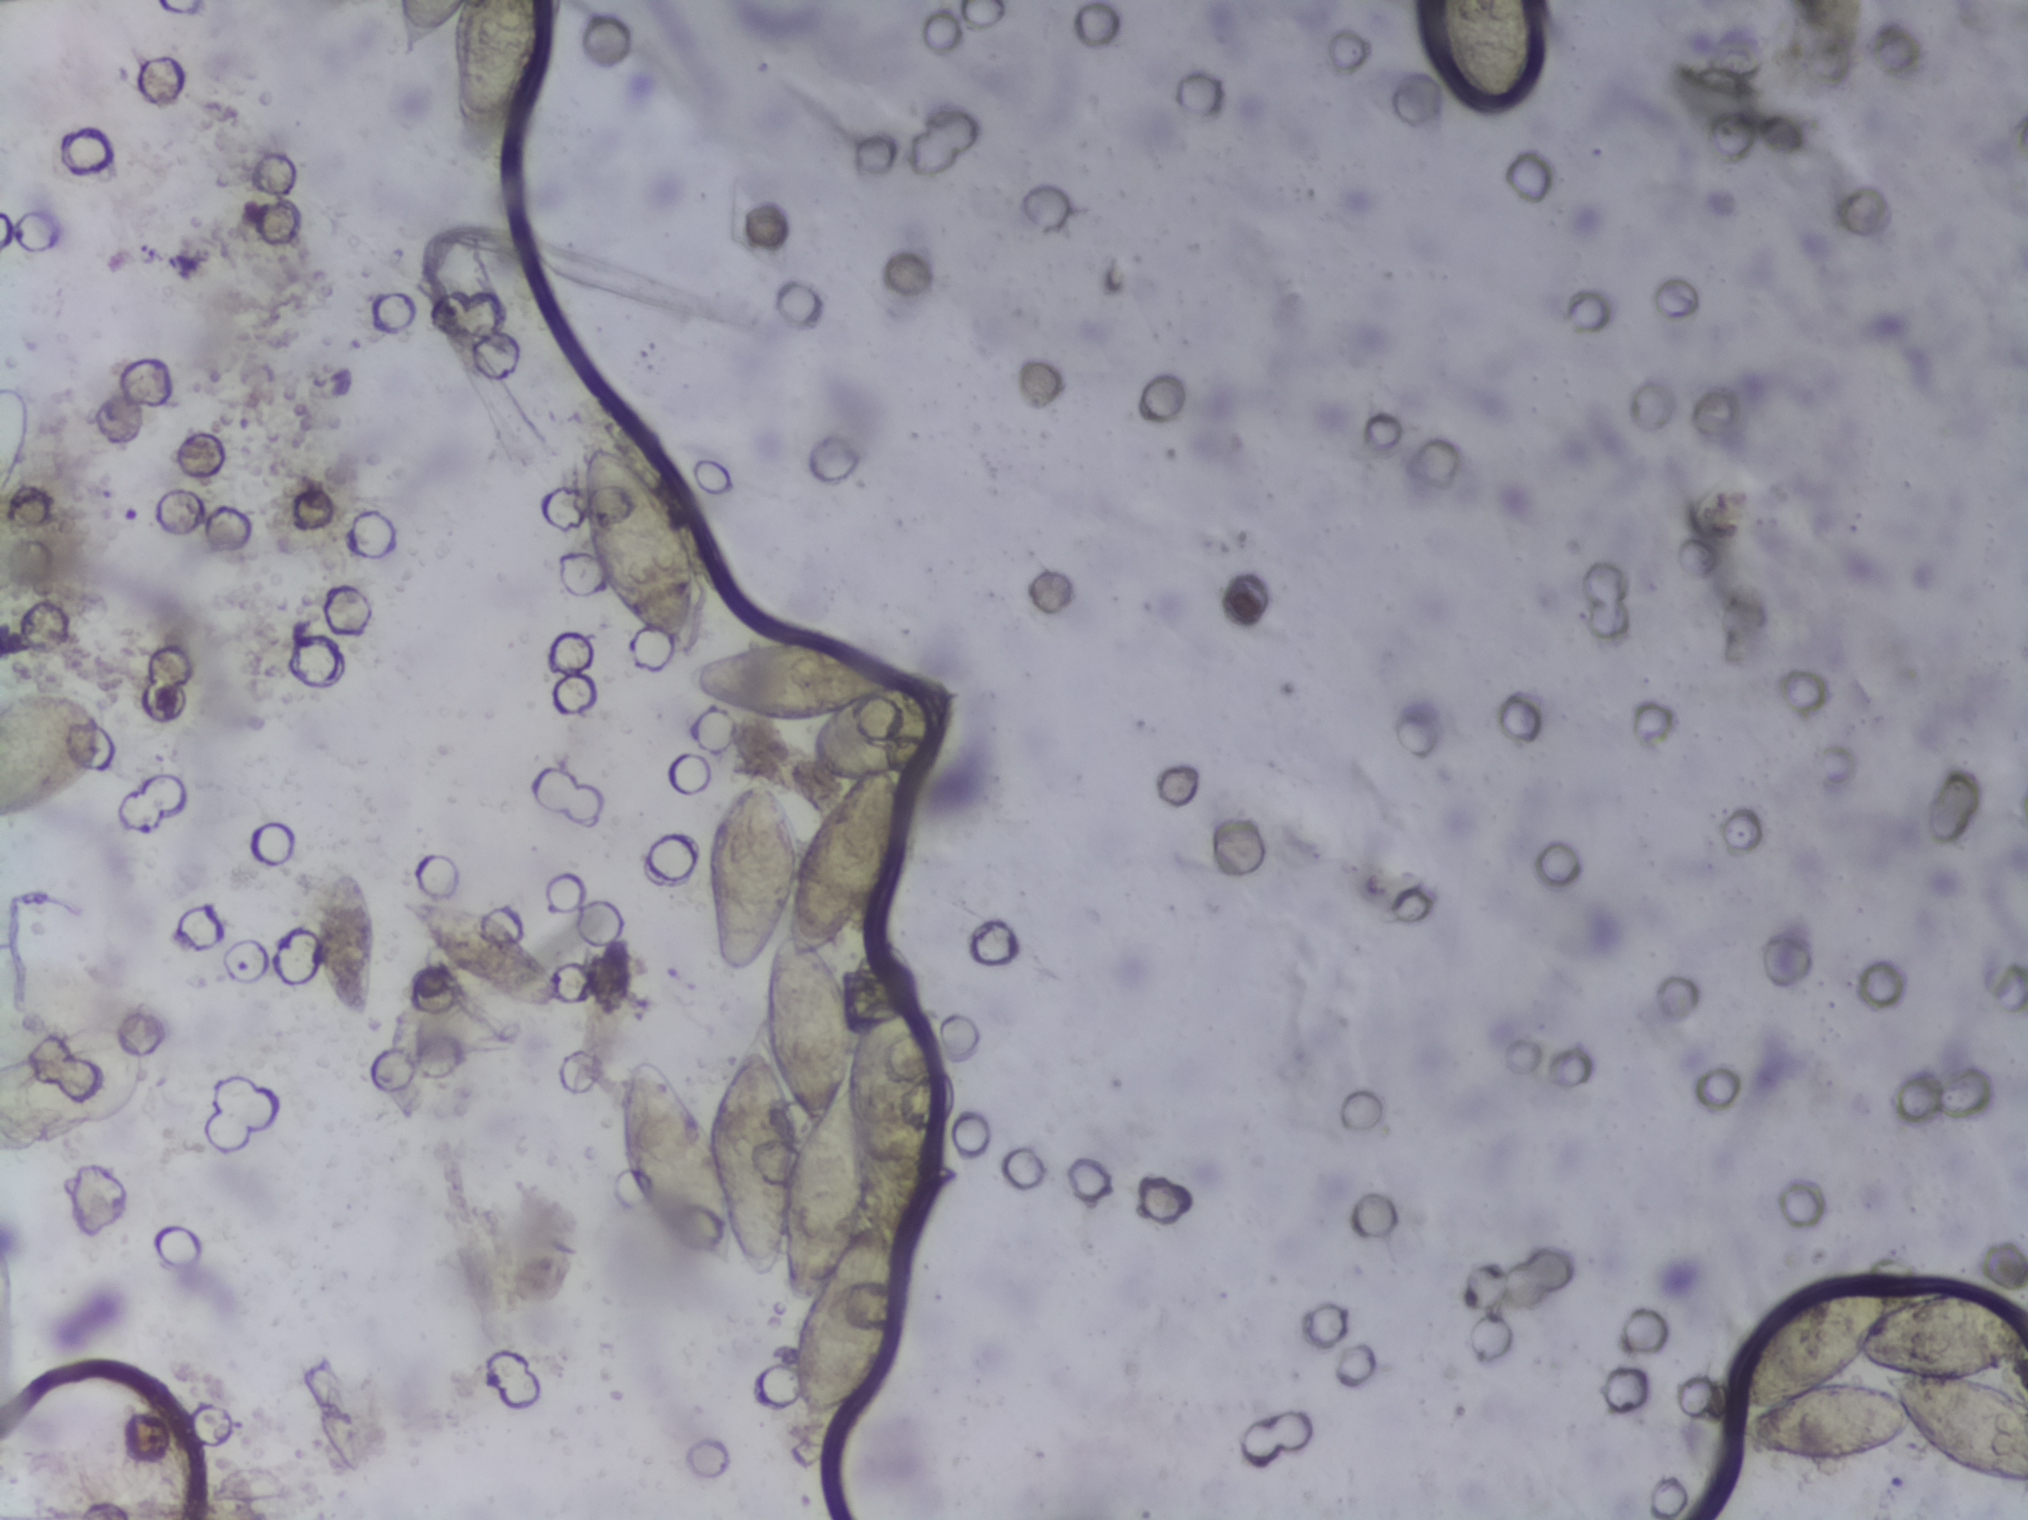
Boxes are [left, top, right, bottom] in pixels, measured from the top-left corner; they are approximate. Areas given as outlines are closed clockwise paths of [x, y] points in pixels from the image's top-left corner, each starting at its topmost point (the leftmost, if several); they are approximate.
The expert annotation outlines Schistosoma eggs in eight areas, left to right: box [0, 681, 102, 815] (reaching the left edge of the frame); box [310, 868, 380, 1021]; box [391, 0, 567, 141] (reaching the top edge of the frame); box [393, 892, 568, 1017]; box [579, 442, 698, 661]; outline [767, 636], [827, 636], [886, 658], [908, 678], [946, 678], [967, 690], [965, 711], [949, 738], [907, 775], [900, 851], [879, 909], [835, 950], [851, 988], [856, 1025], [886, 964], [913, 969], [943, 995], [955, 1016], [957, 1084], [929, 1230], [917, 1257], [905, 1265], [907, 1292], [894, 1360], [872, 1398], [824, 1448], [796, 1432], [784, 1399], [781, 1363], [800, 1303], [780, 1278], [767, 1286], [742, 1264], [740, 1273], [718, 1273], [669, 1251], [630, 1201], [611, 1140], [611, 1082], [632, 1052], [662, 1054], [708, 1126], [717, 1071], [743, 1040], [761, 1036], [760, 974], [729, 979], [711, 945], [705, 850], [717, 802], [749, 758], [760, 754], [797, 820], [799, 836], [840, 787], [810, 771], [808, 758], [827, 719], [797, 727], [750, 725], [691, 695], [685, 685], [685, 671], [709, 652] (a cluster of eggs); box [1425, 0, 1548, 109] (reaching the top edge of the frame); box [1700, 1266, 2027, 1490] (a cluster of eggs; reaching the right edge of the frame). A single outlined area may contain several eggs.
One field of view of a urine filter membrane, 4× objective, 2028 × 1520 pixels. The field of view is about 1.5 mm × 1.1 mm.